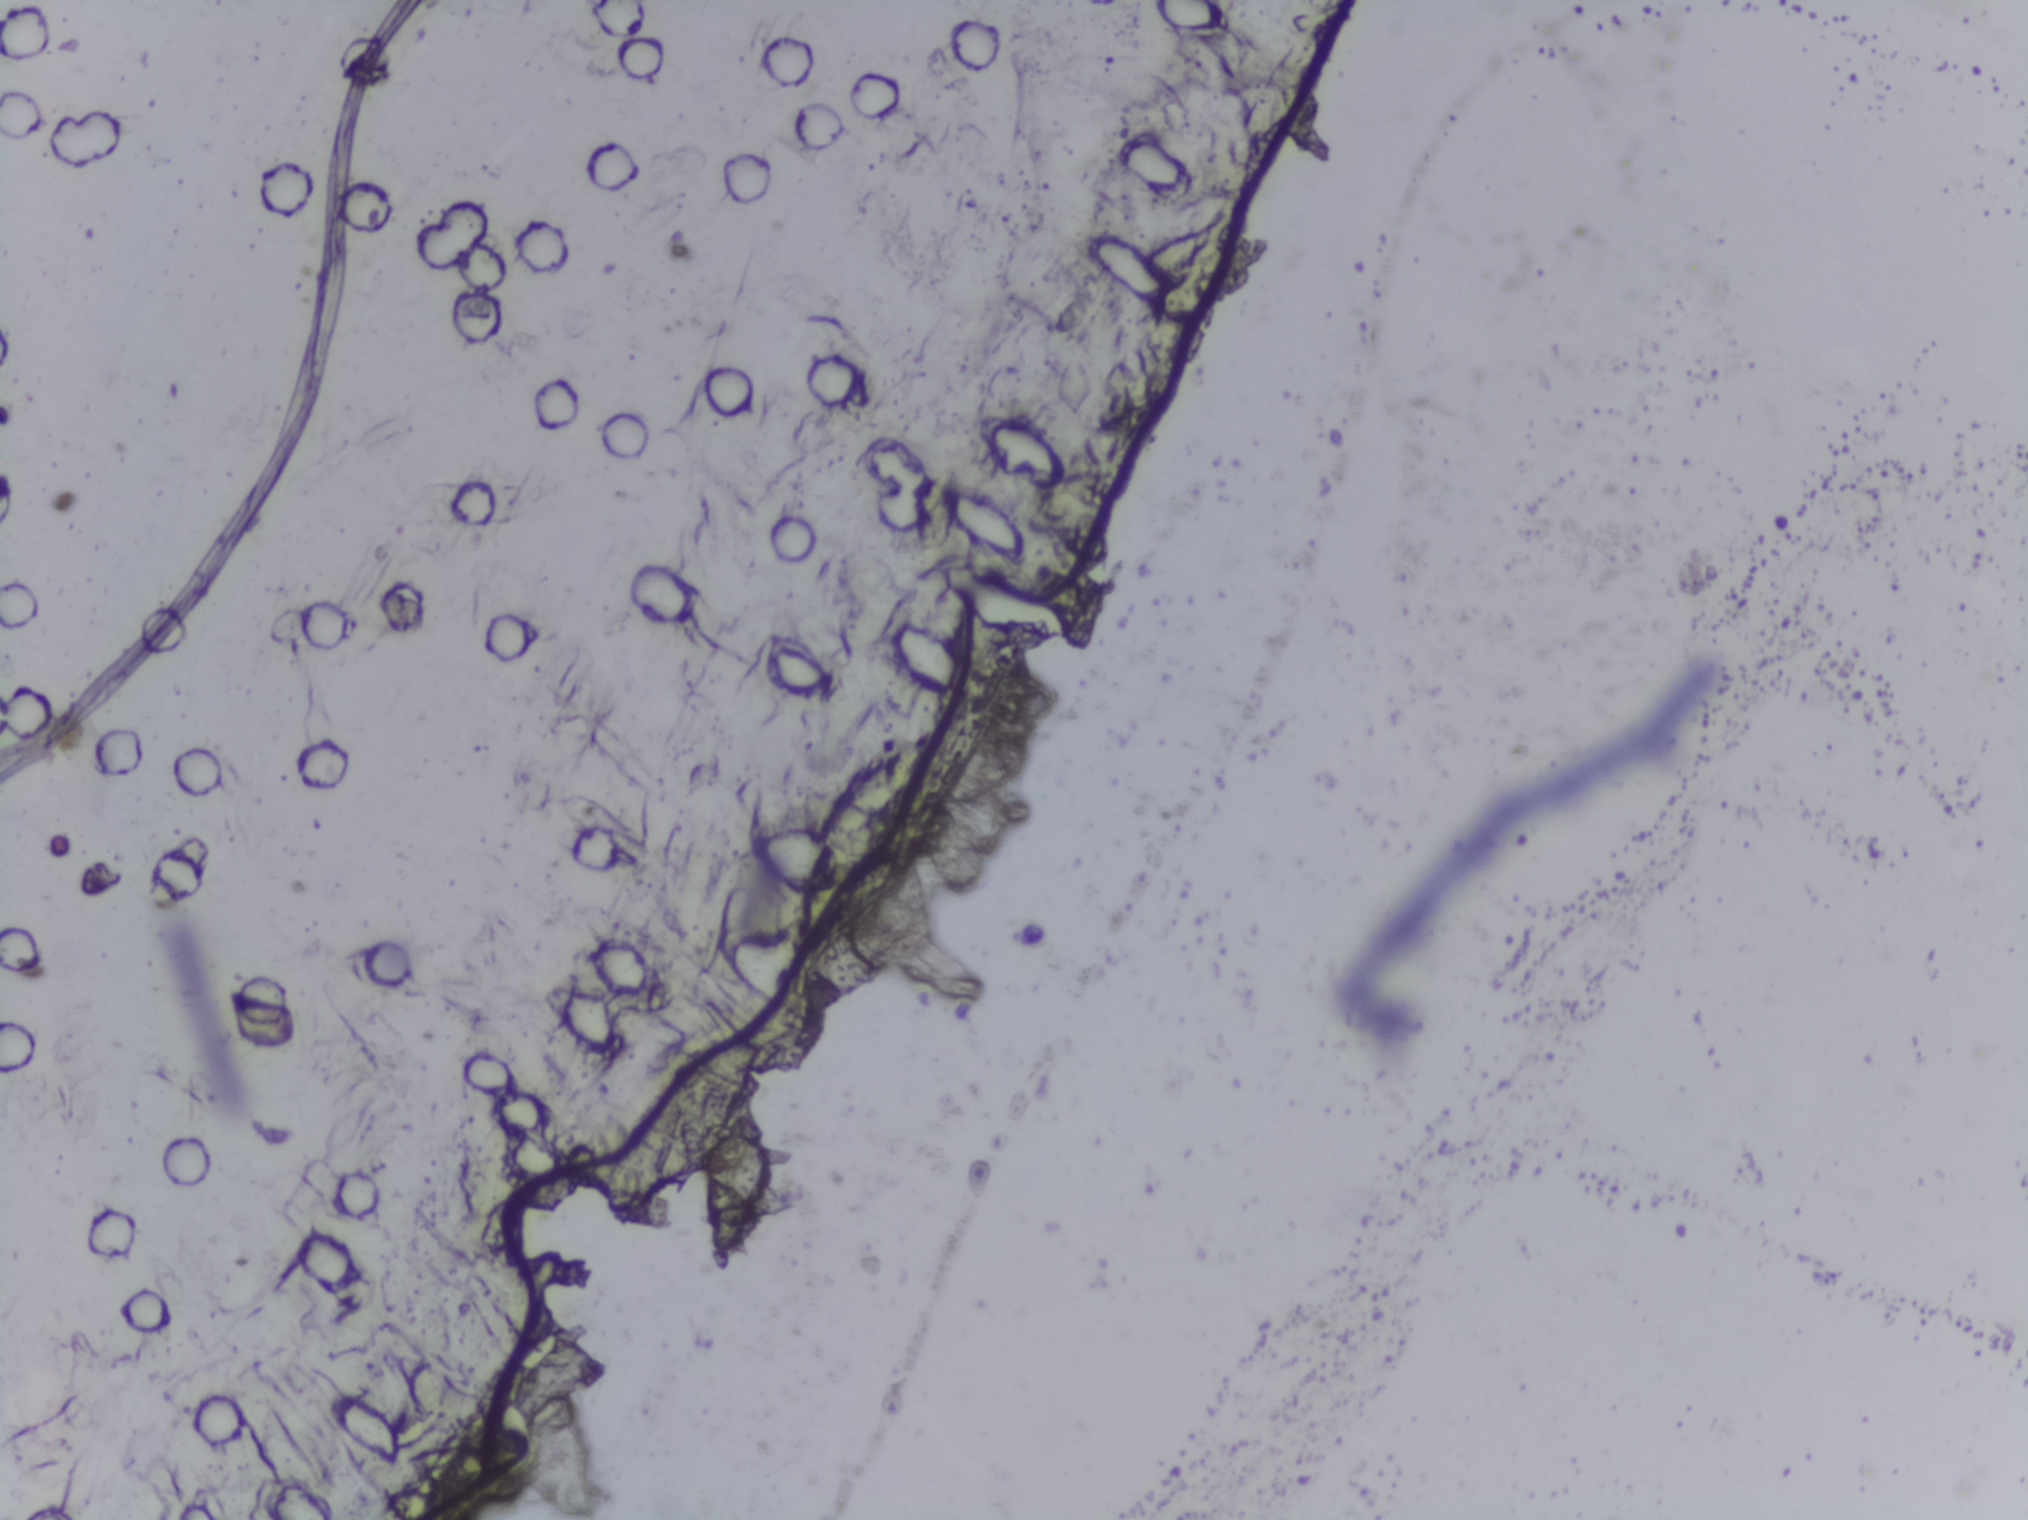
Urine filter membrane photographed through a 4× microscope objective.
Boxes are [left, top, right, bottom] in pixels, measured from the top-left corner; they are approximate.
Schistosoma eggs: none outlined.